Microscope photograph (4× objective) of a membrane that a urine sample was filtered through.
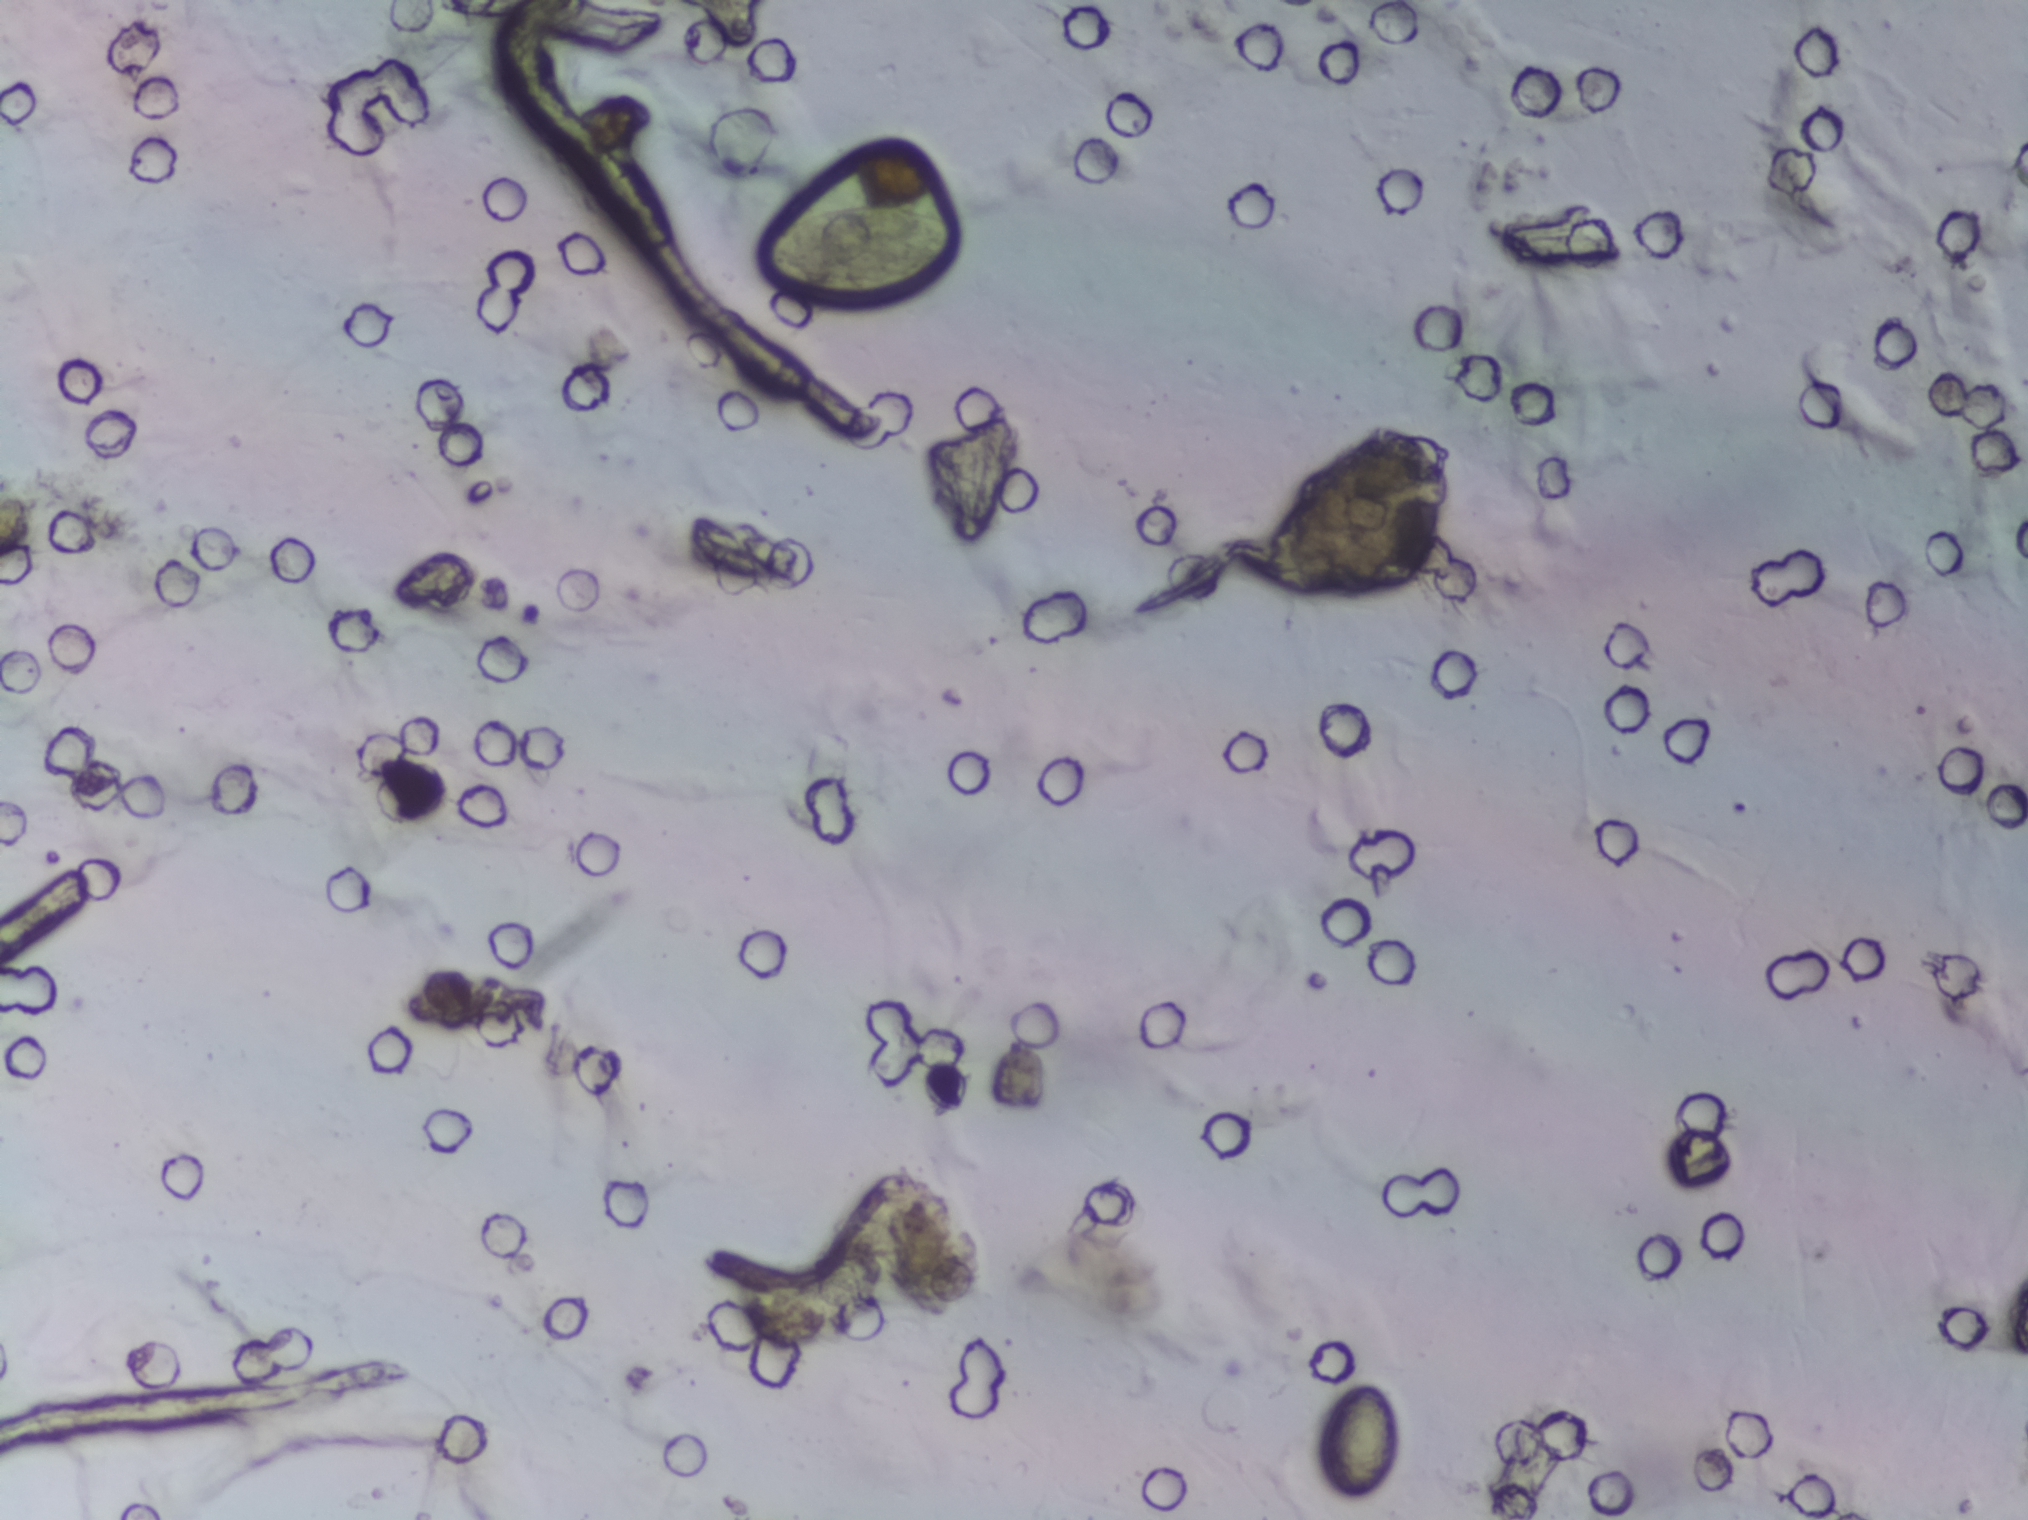
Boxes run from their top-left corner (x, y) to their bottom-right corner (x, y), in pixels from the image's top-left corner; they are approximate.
Schistosoma eggs are outlined in the expert annotation at (755, 203) to (956, 300) and (1320, 1384) to (1395, 1503) (left to right). Marked pixels, not the boxes around them: about 0.7% of the image. An outlined area can hold more than one egg.